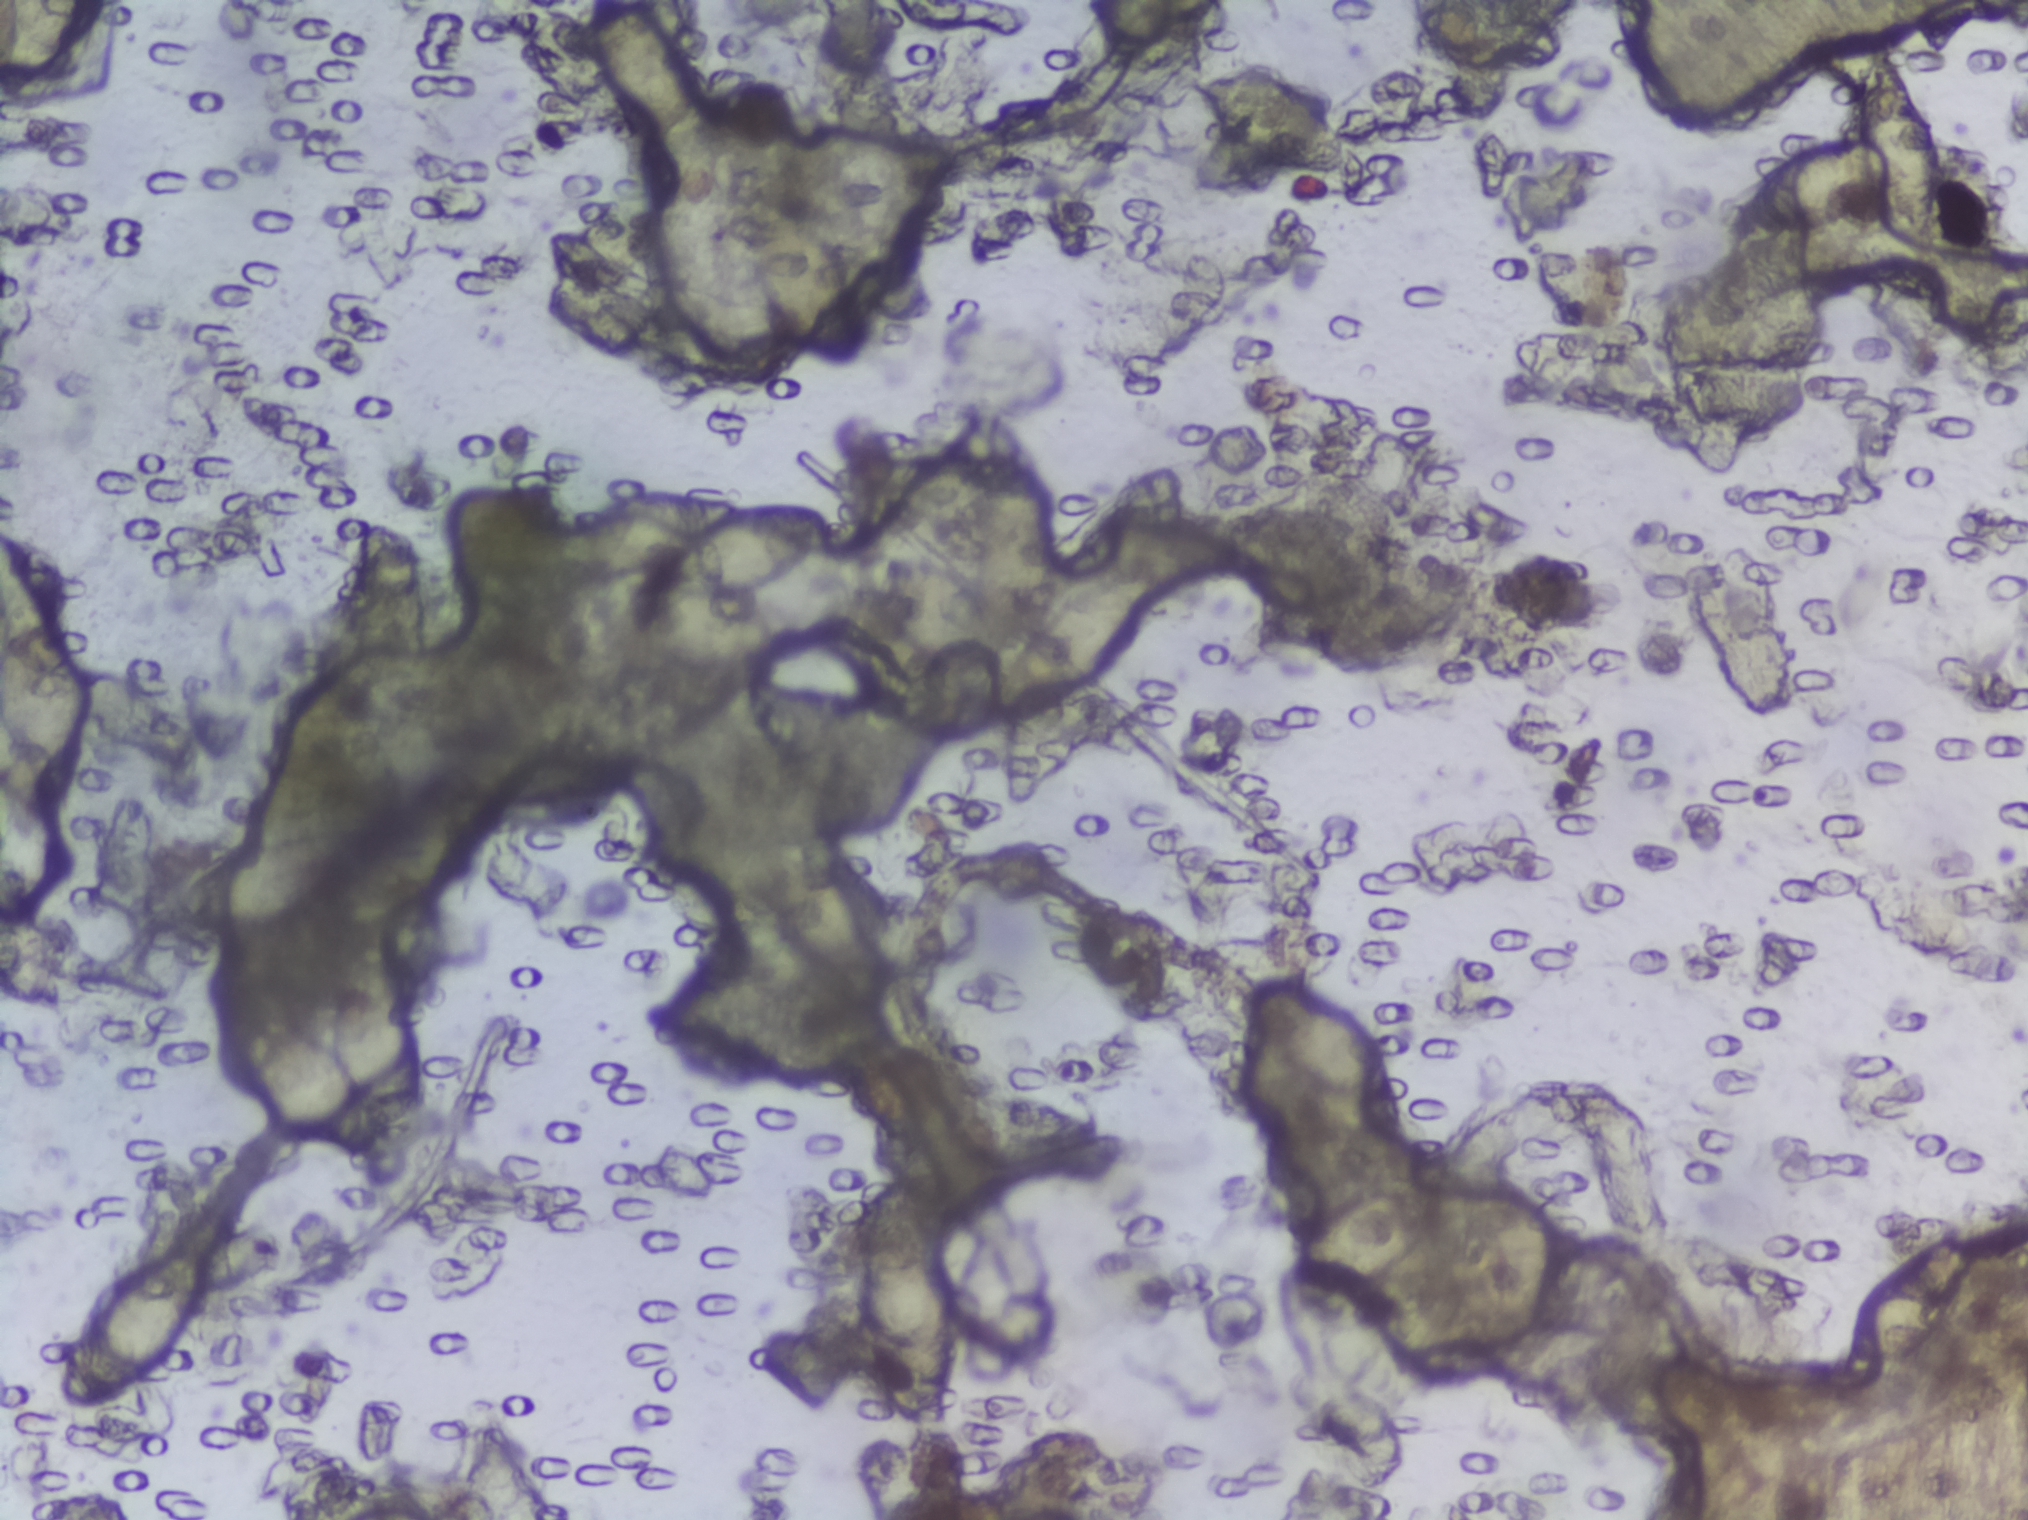
One field of view of a urine filter membrane, 4× objective, 2028 × 1520 pixels.
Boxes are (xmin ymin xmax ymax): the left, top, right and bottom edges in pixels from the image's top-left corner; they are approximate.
Schistosoma eggs are outlined in the expert annotation at (xmin=0 ymin=600 xmax=86 ymax=813) (reaching the left edge of the frame); (xmin=57 ymin=1232 xmax=208 ymax=1406); (xmin=247 ymin=945 xmax=428 ymax=1158); (xmin=592 ymin=0 xmax=694 ymax=125) (reaching the top edge of the frame); (xmin=653 ymin=508 xmax=821 ymax=599); (xmin=656 ymin=197 xmax=869 ymax=385); (xmin=851 ymin=1175 xmax=959 ymax=1426); (xmin=885 ymin=448 xmax=1053 ymax=668); (xmin=1002 ymin=572 xmax=1157 ymax=709); (xmin=1181 ymin=70 xmax=1350 ymax=199); (xmin=1269 ymin=1004 xmax=1399 ymax=1103); (xmin=1293 ymin=1193 xmax=1422 ymax=1303); (xmin=1725 ymin=139 xmax=1893 ymax=231). A single outlined area may contain several eggs. Any one outlined egg may, rarely, be S. mansoni rather than S. haematobium.